Urine filter membrane photographed through a 4× microscope objective.
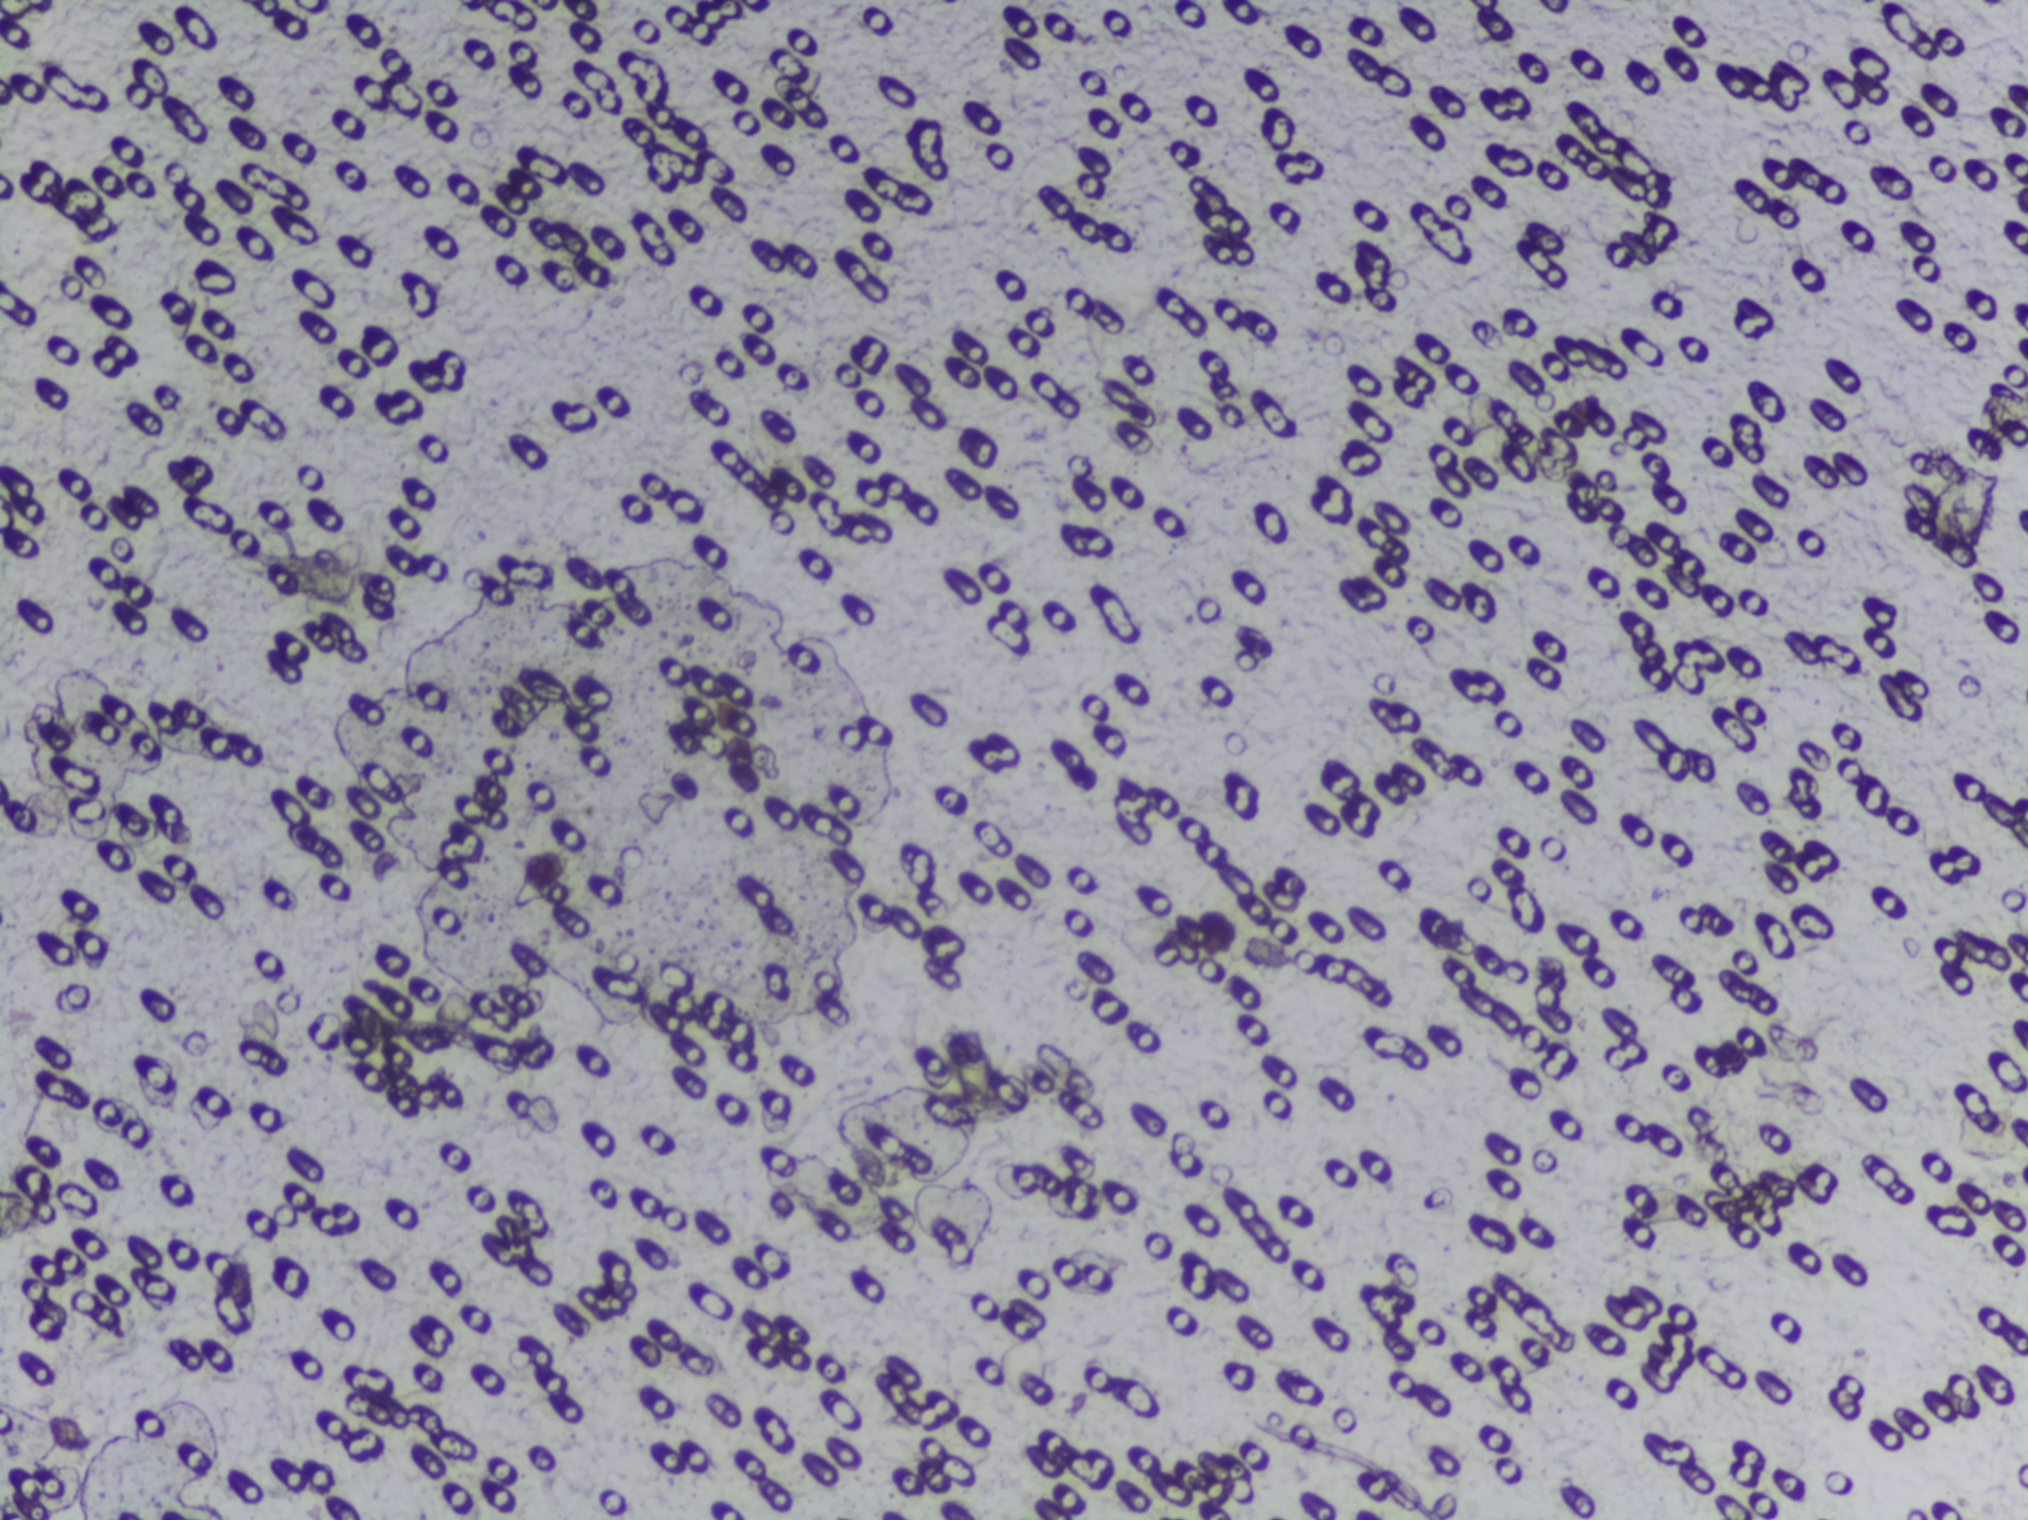
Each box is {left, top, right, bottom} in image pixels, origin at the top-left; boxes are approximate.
No area of this image was outlined as a Schistosoma egg.